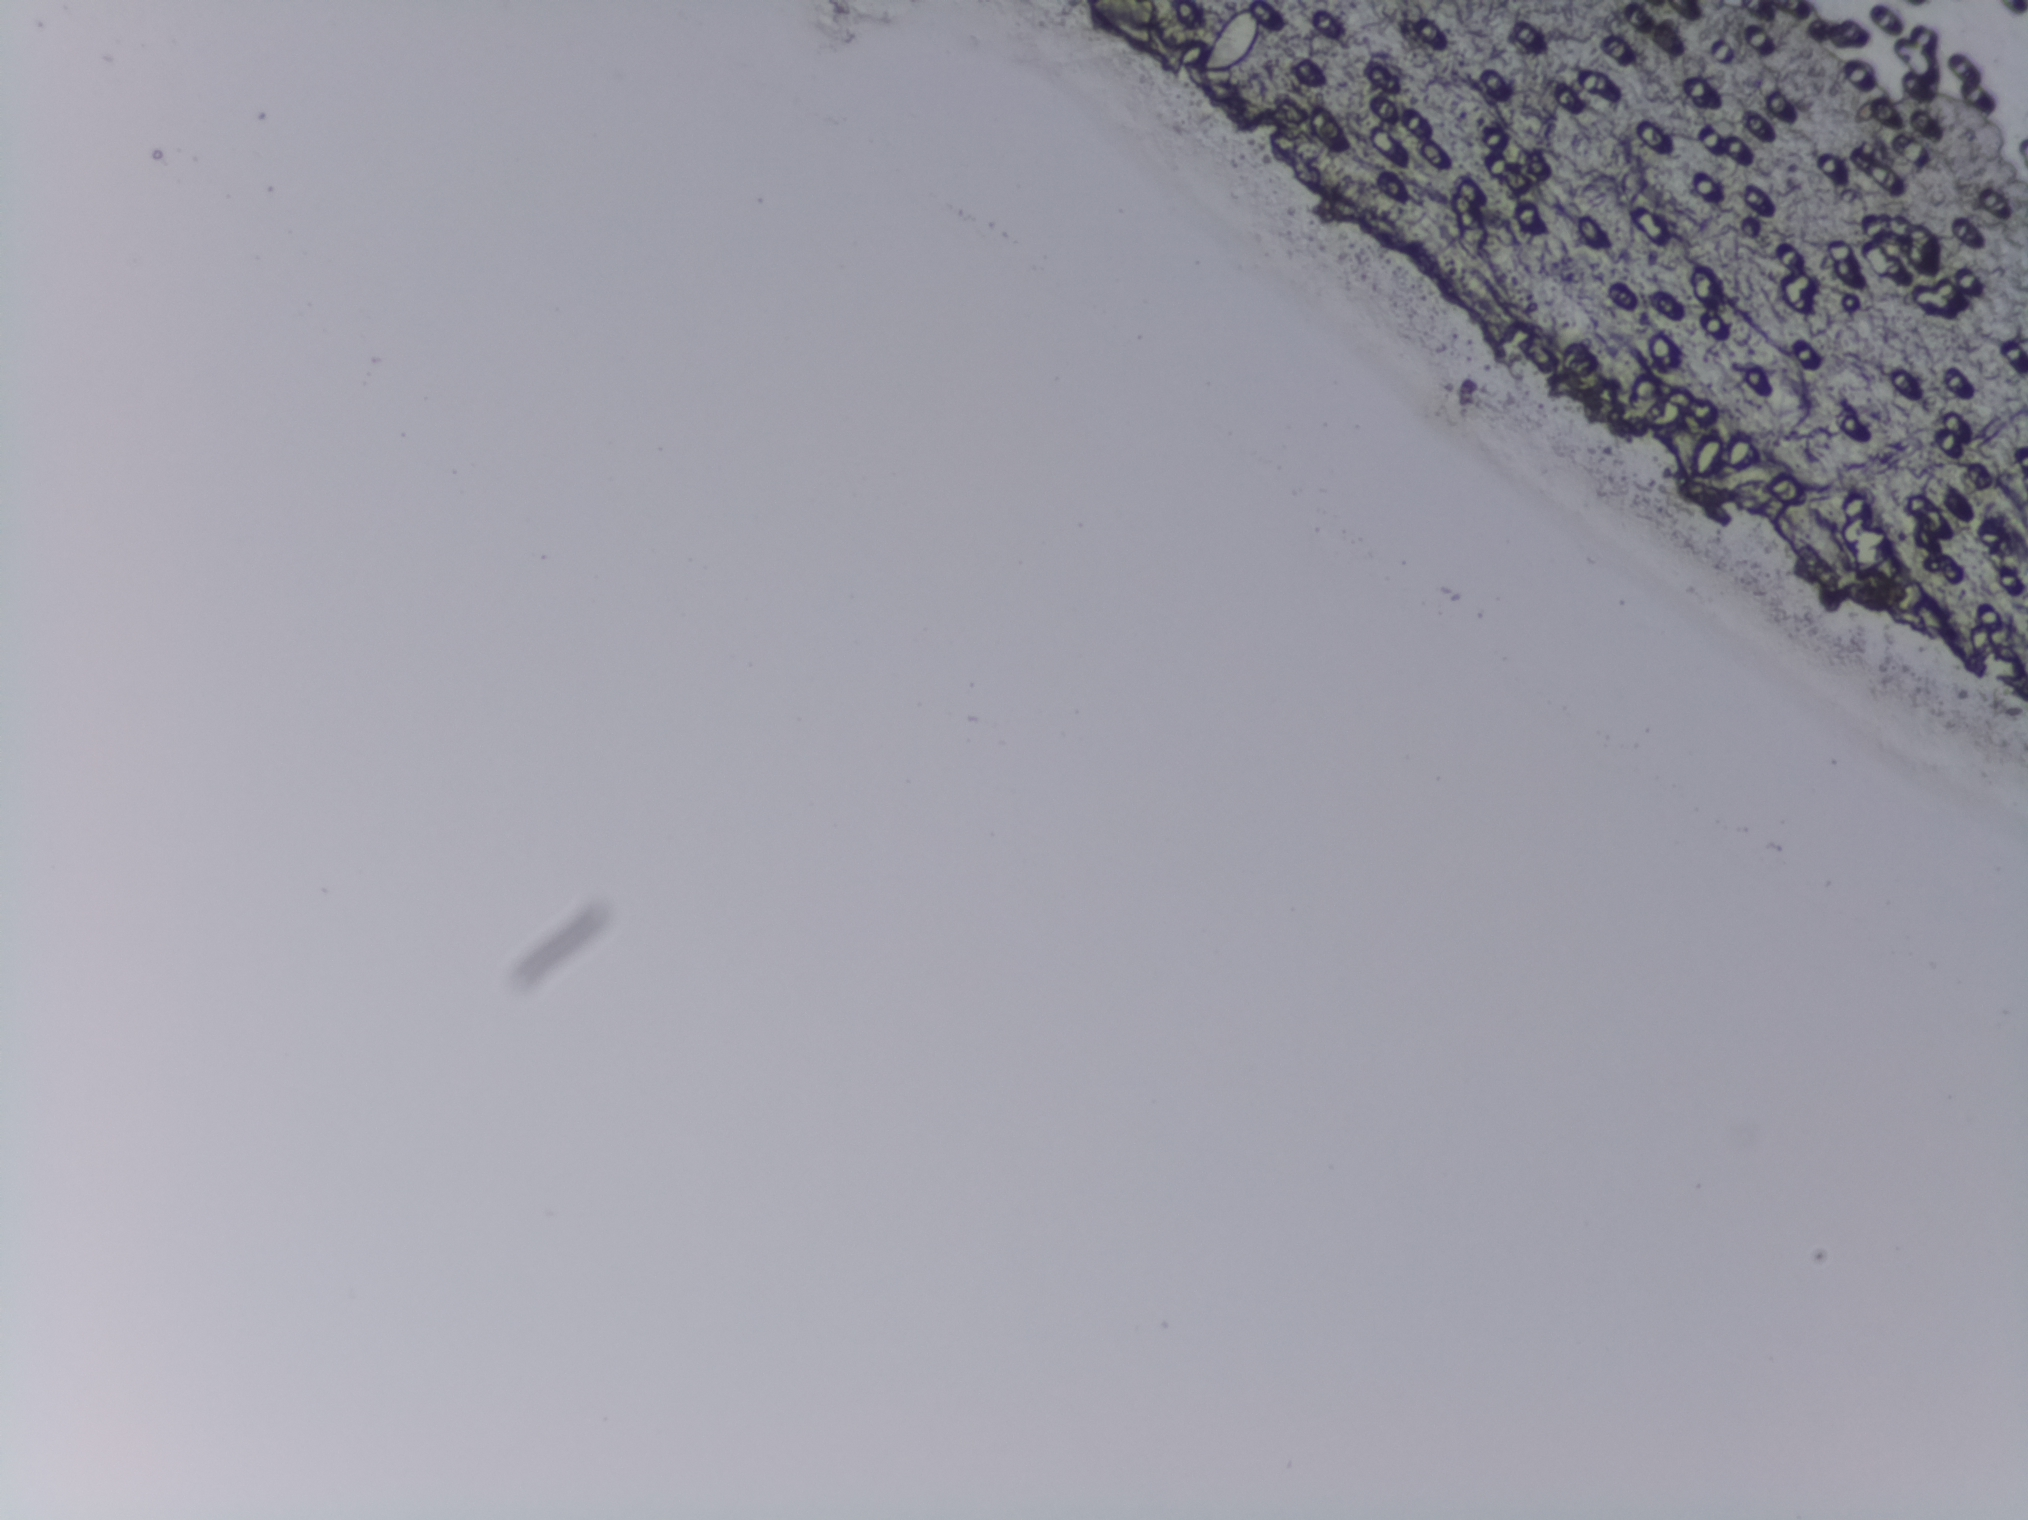
Photograph from an automated digital microscope: urine filter membrane, 4× objective.
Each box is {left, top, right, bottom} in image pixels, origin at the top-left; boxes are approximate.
No area of this image was outlined as a Schistosoma egg.